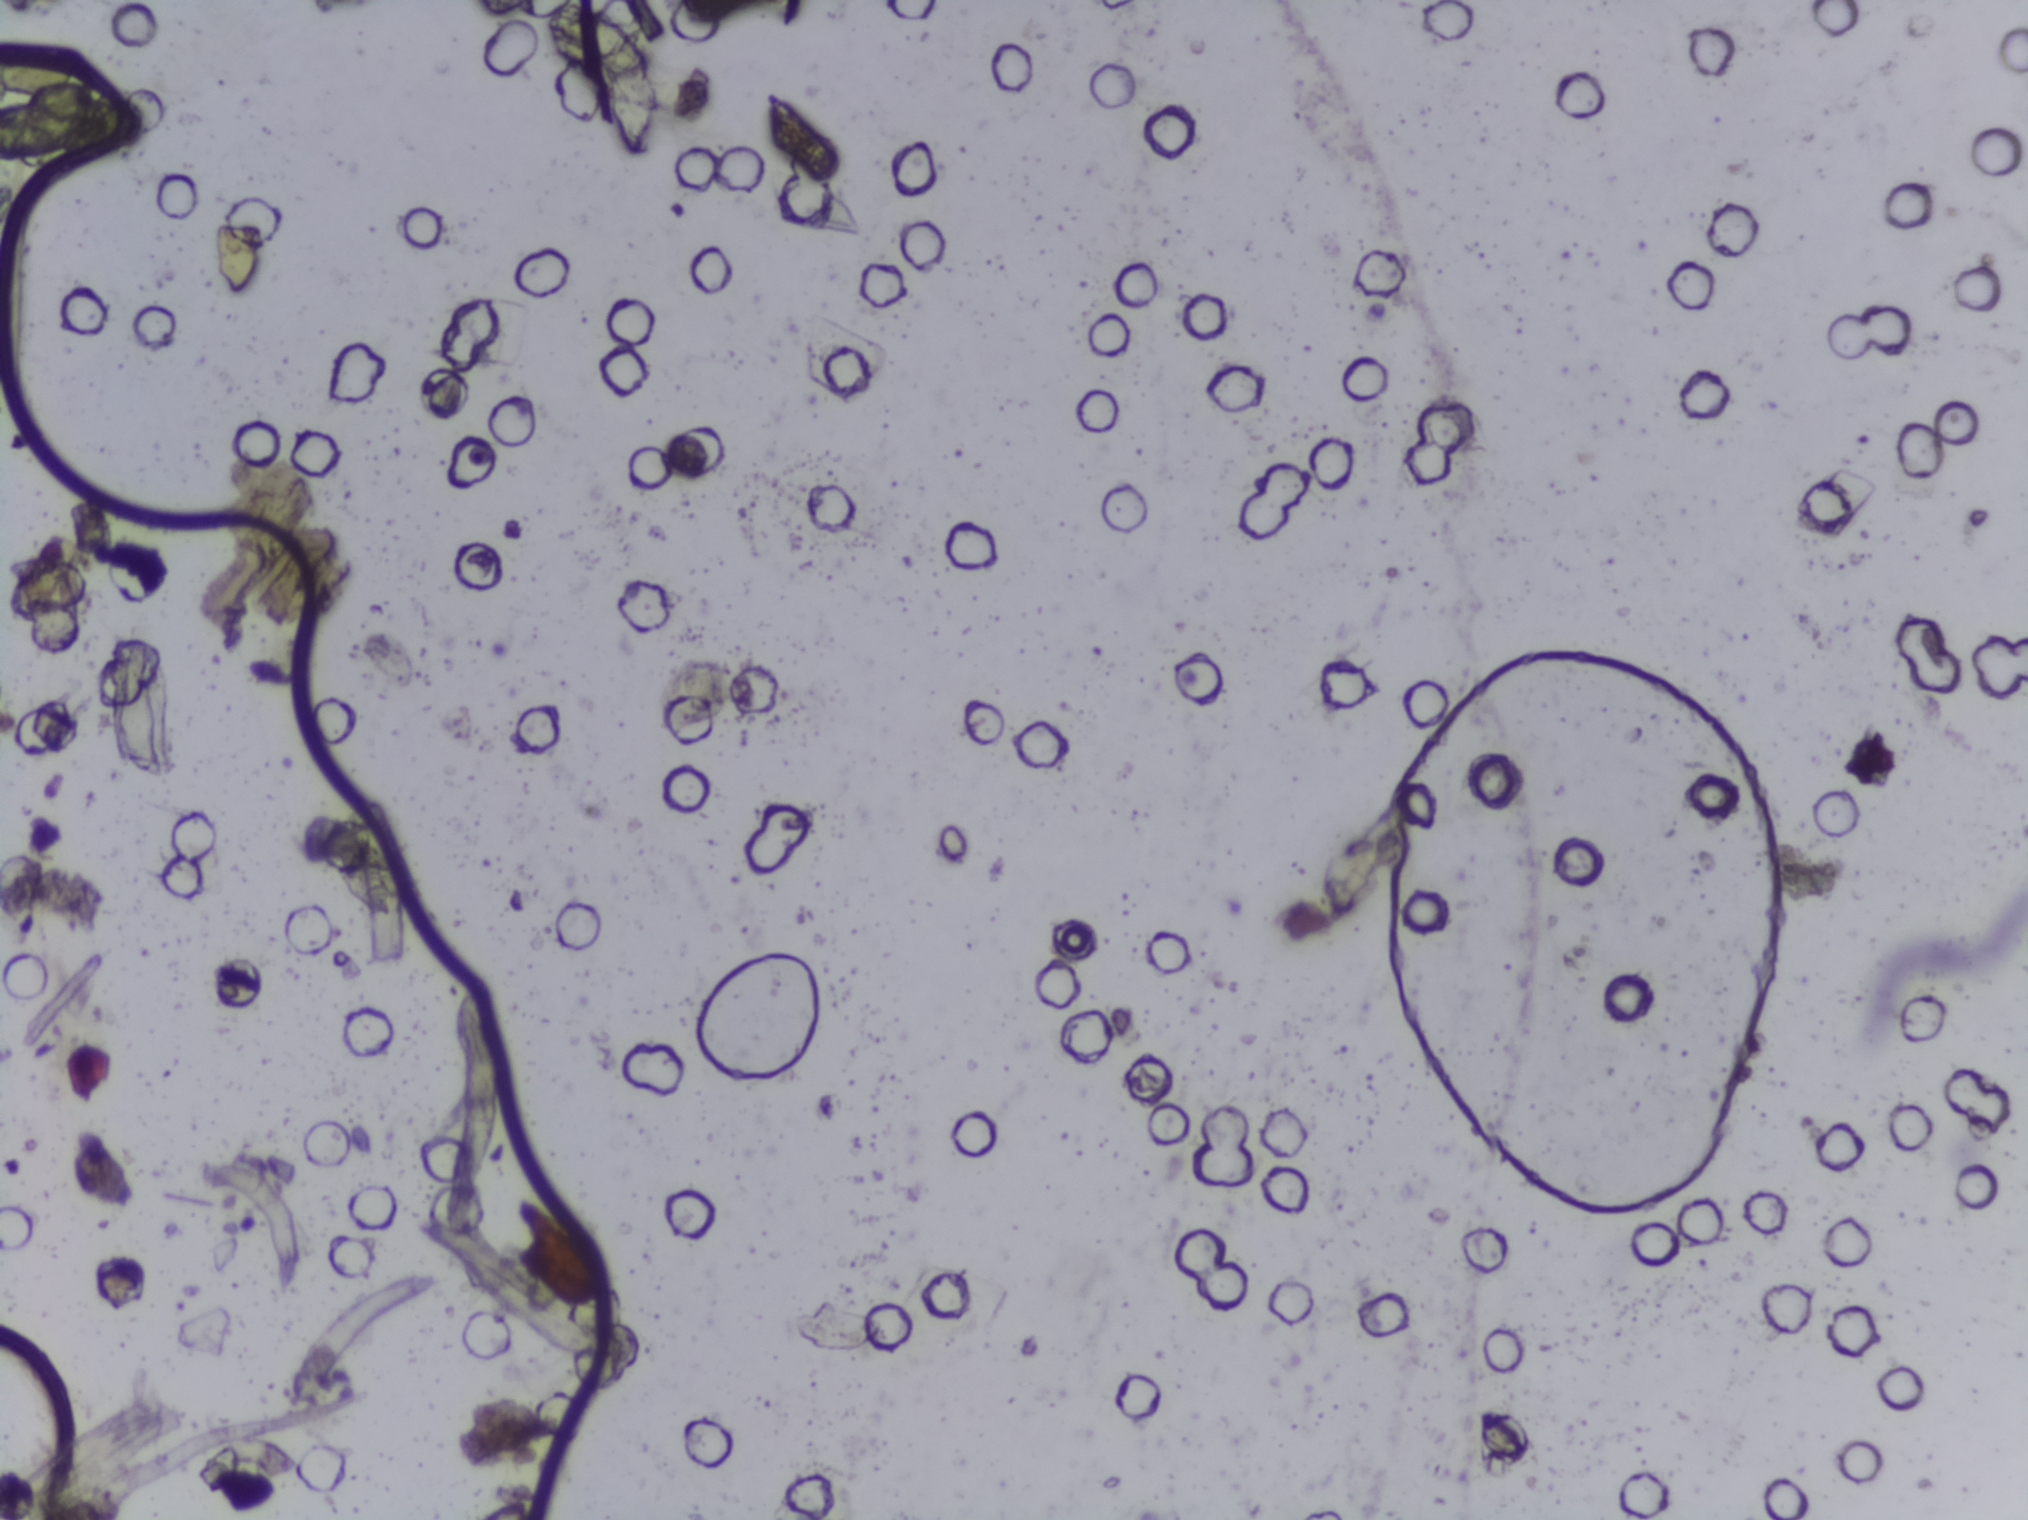
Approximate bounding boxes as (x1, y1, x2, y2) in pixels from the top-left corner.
No area of this image was outlined as a Schistosoma egg.
Photomicrograph of a urine filtration membrane, 4× objective.